Urine filtration membrane under a 4× objective, photographed by an automated digital microscope. Field of view: about 1.5 mm wide and 1.1 mm high.
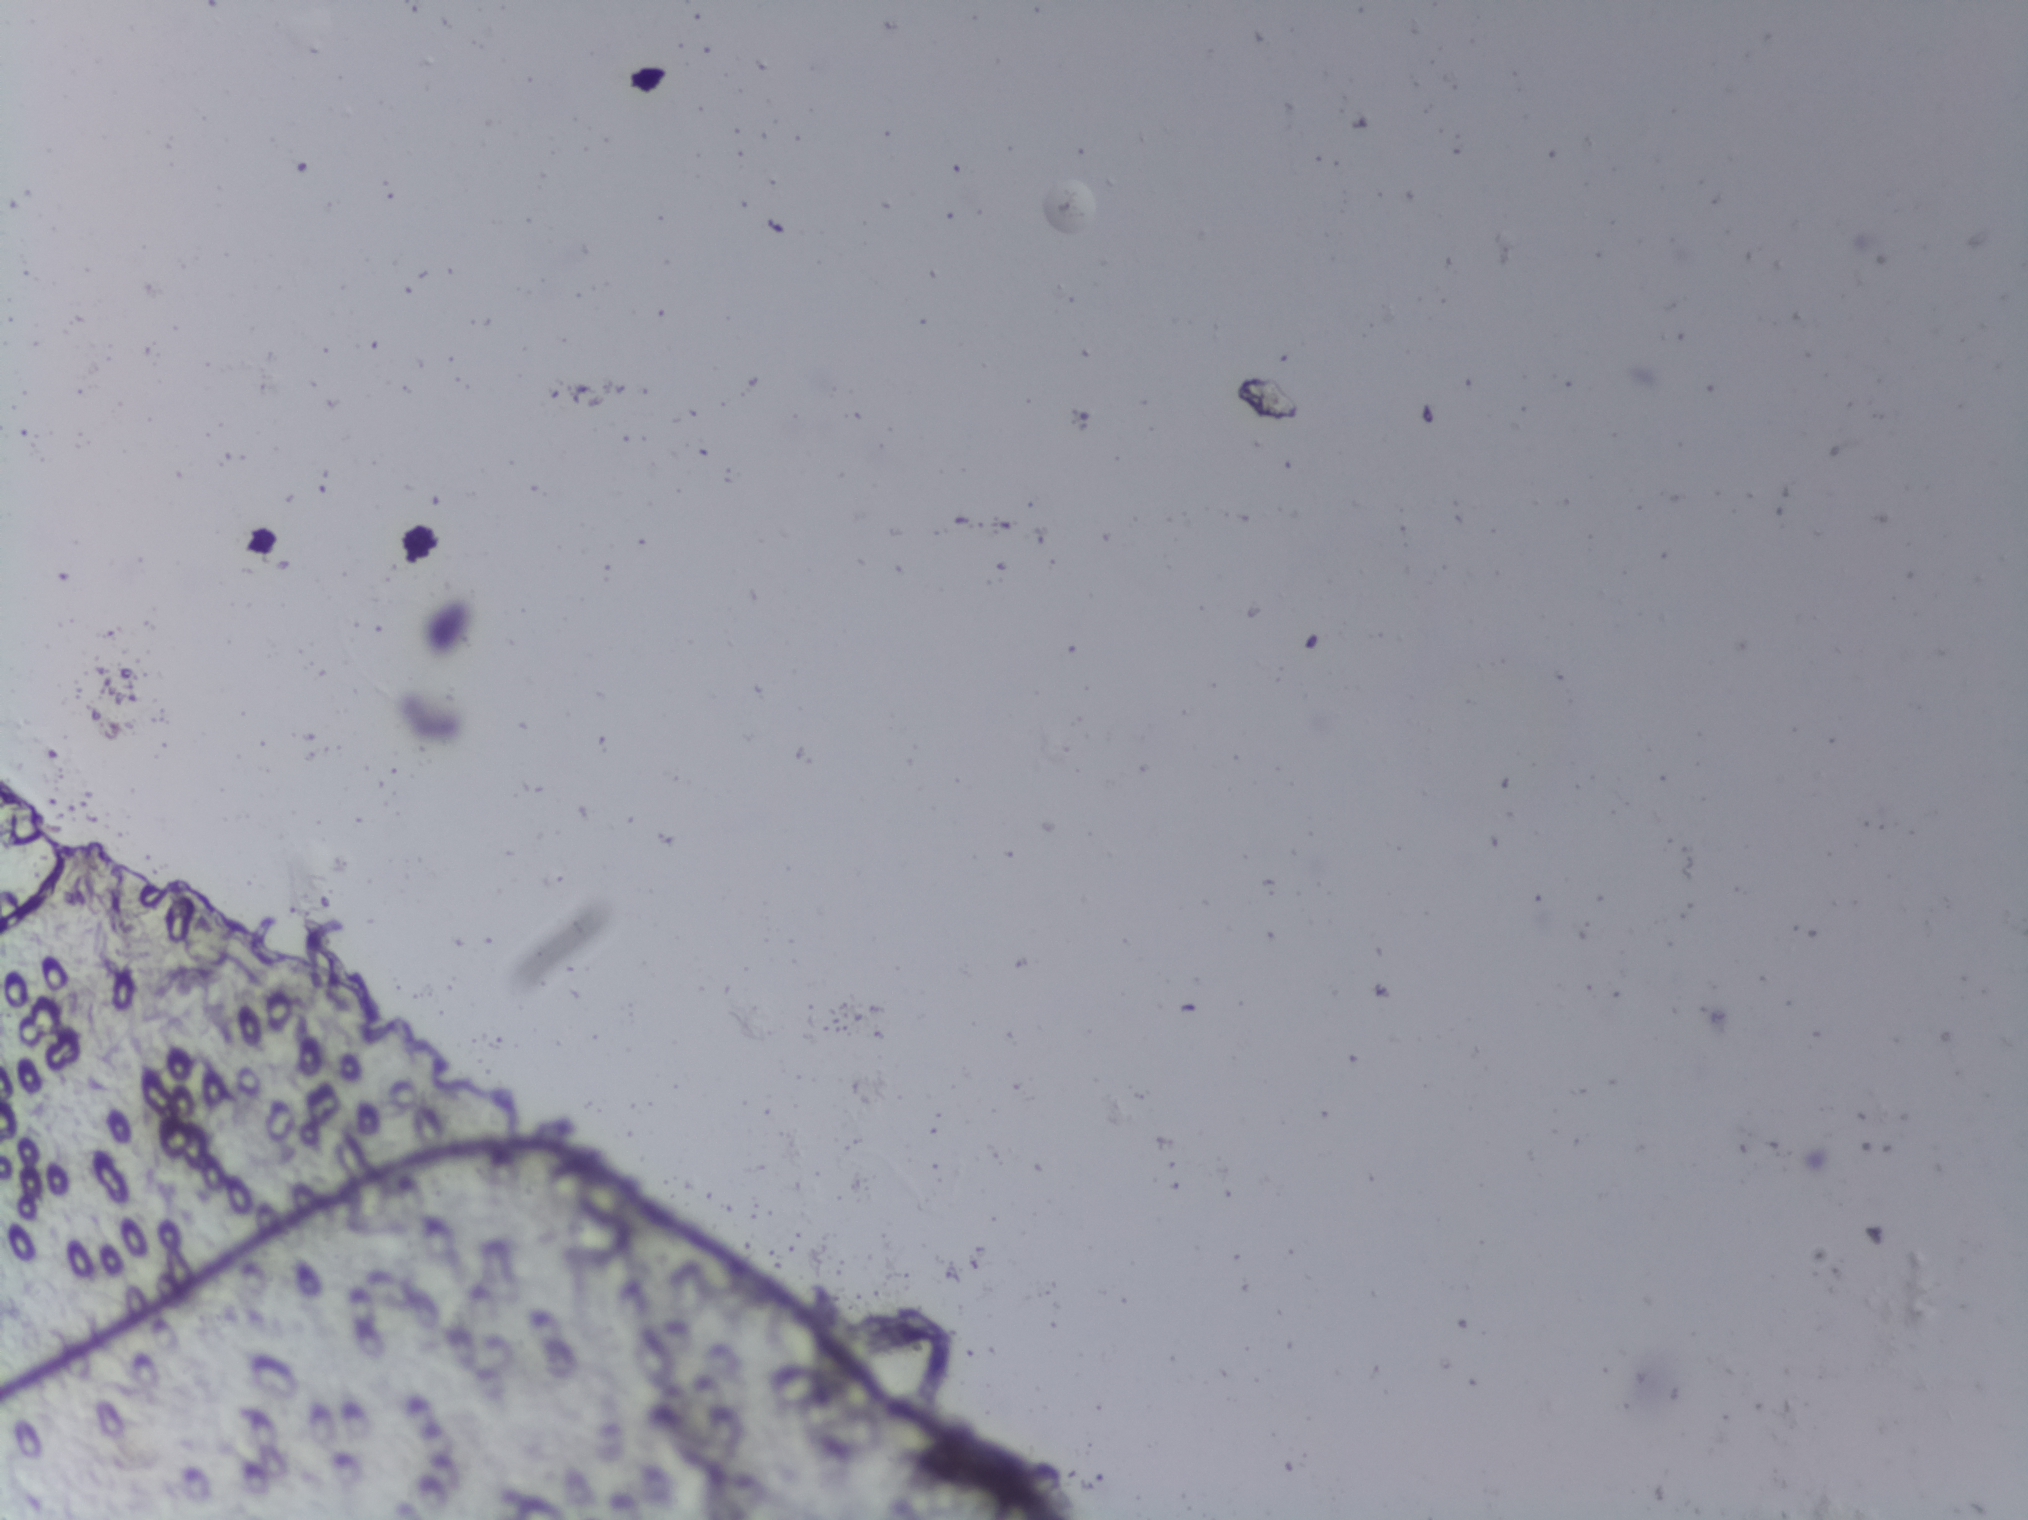
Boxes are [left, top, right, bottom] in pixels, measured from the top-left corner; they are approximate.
No Schistosoma egg is outlined in this image's expert annotation.